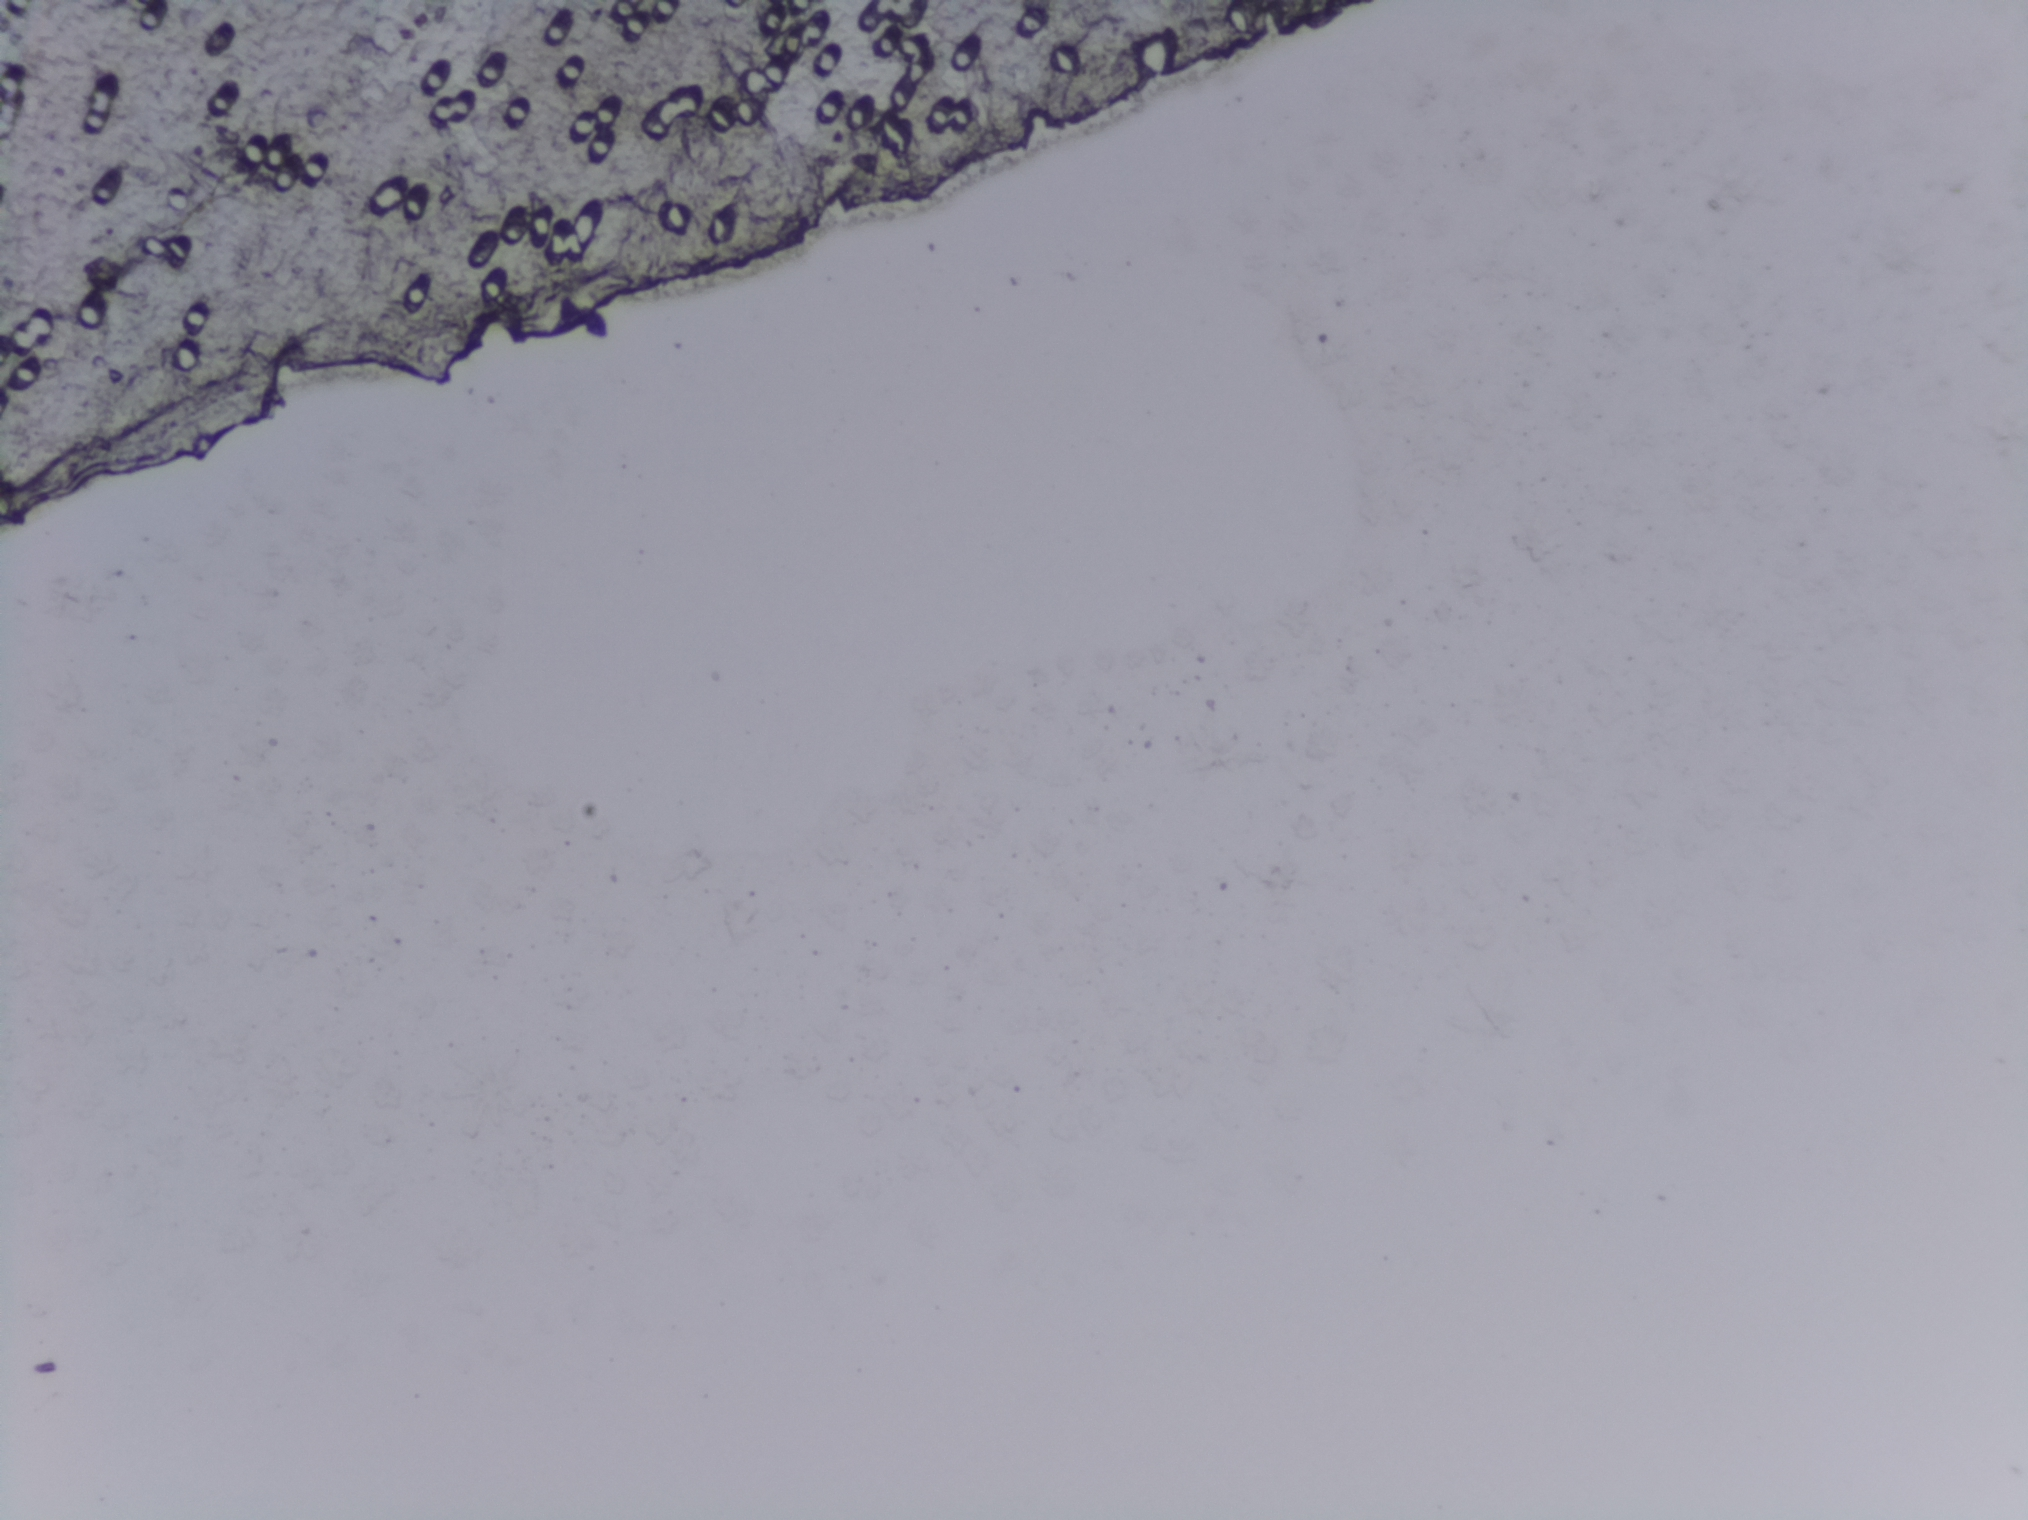
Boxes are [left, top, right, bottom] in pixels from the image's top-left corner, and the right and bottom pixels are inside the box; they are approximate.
Schistosoma eggs: none outlined.
One field of view of a urine filter membrane, 4× objective, 2028 × 1520 pixels.